Photomicrograph of a urine filtration membrane, 4× objective. The field of view is about 1.5 mm × 1.1 mm.
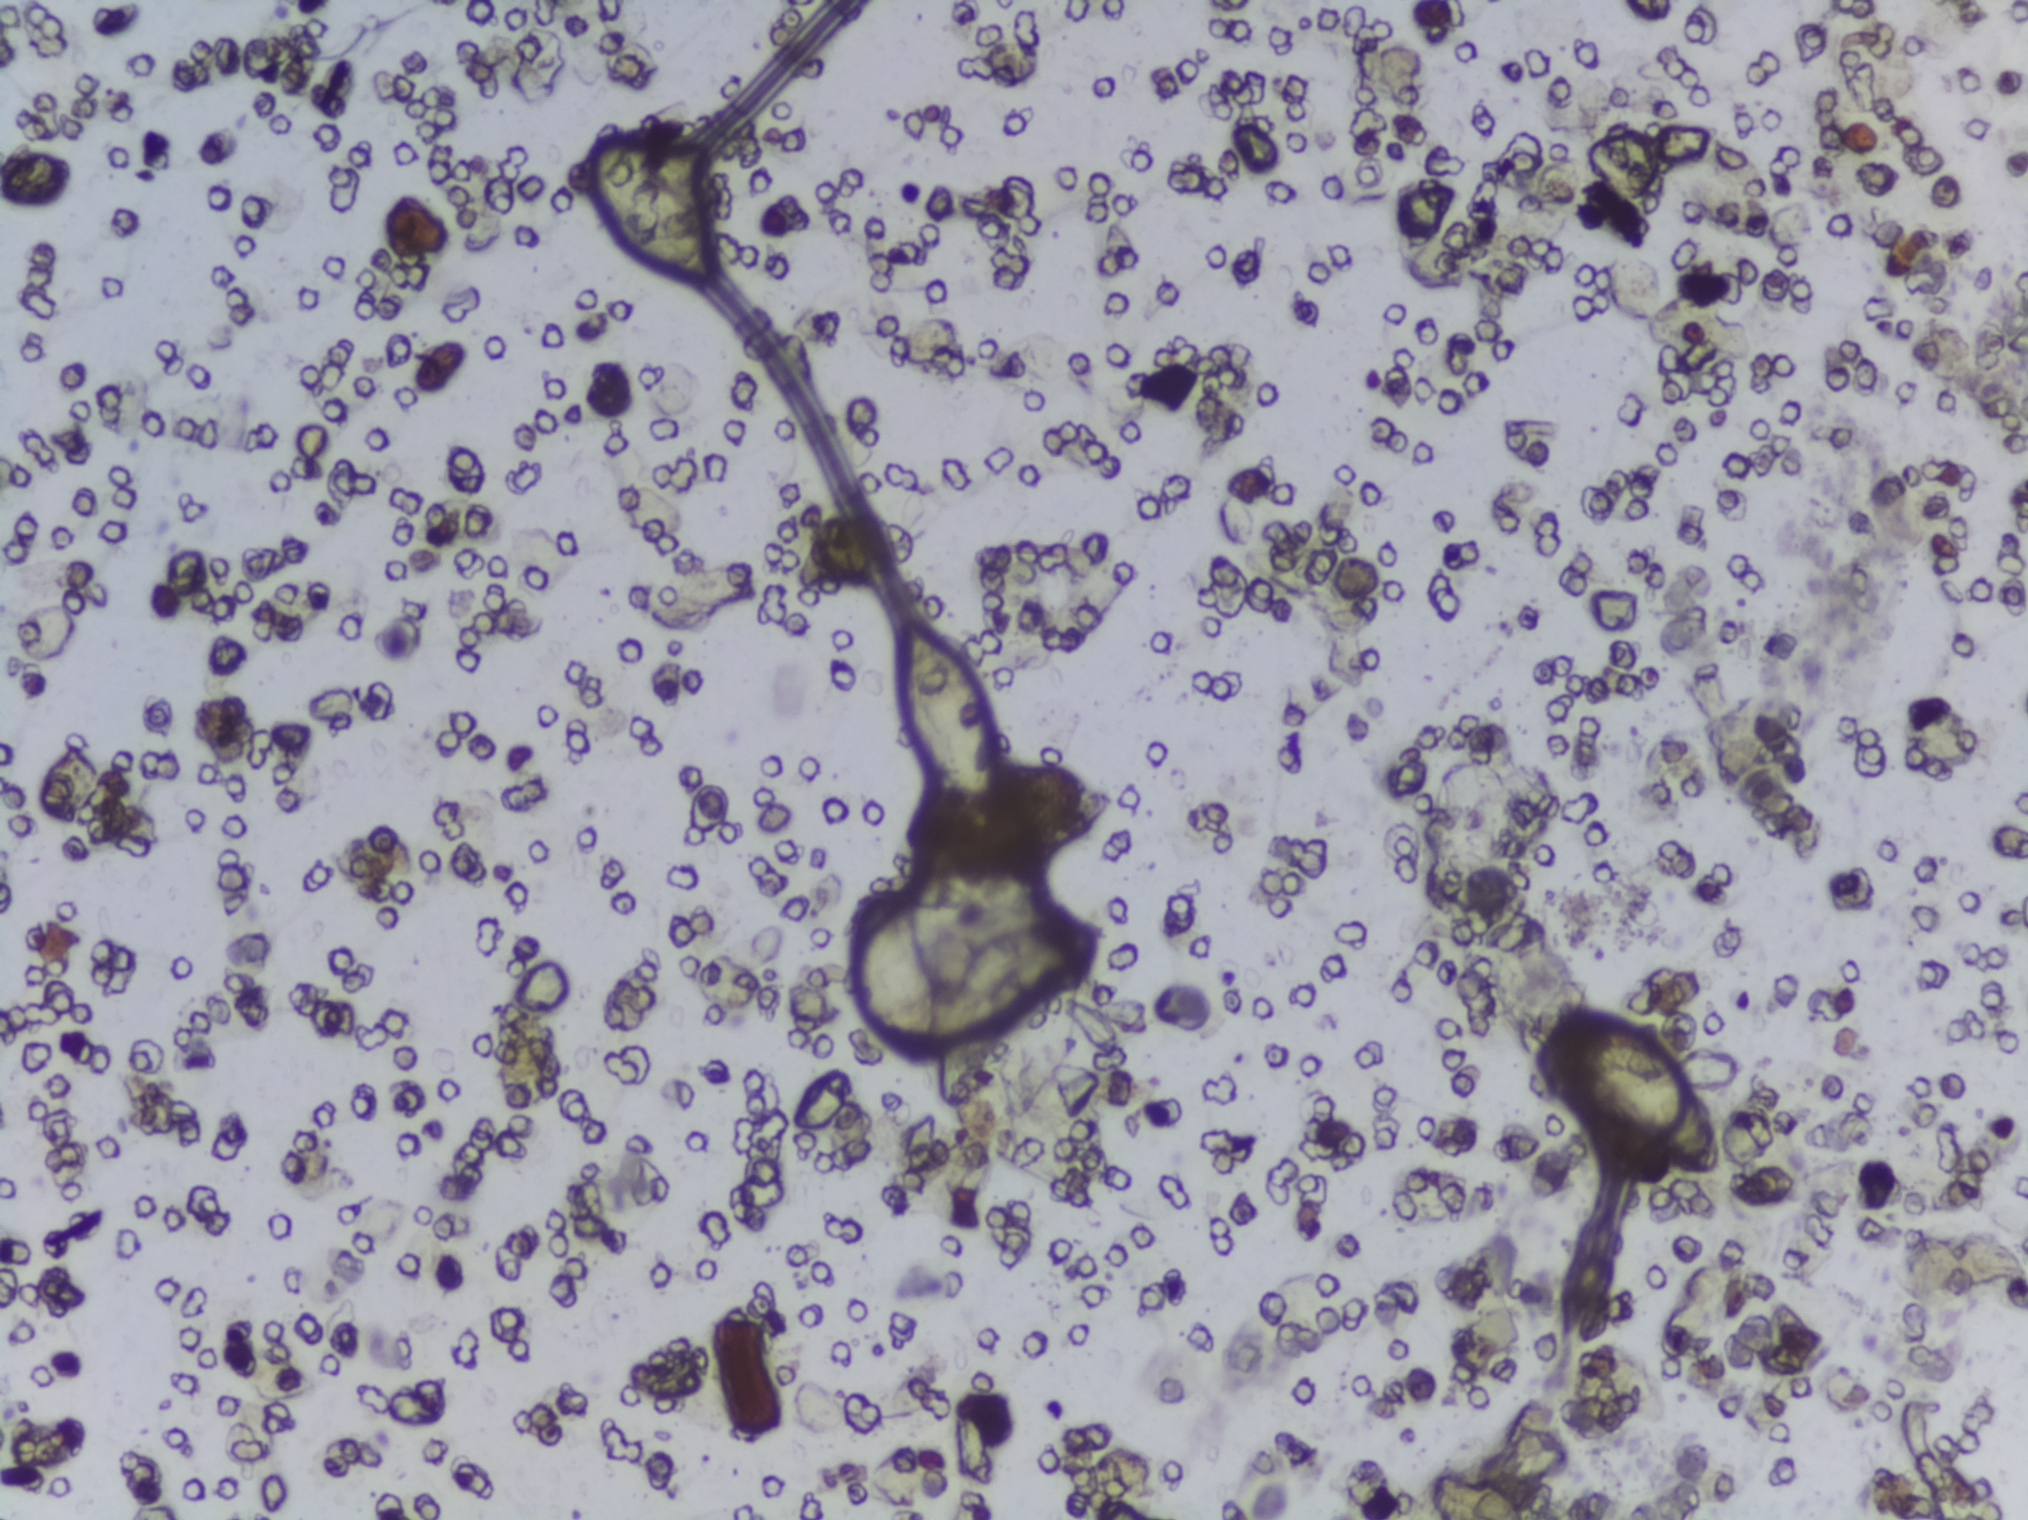
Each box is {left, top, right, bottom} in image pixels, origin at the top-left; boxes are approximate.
Schistosoma eggs are outlined in four areas of this image, listed from left to right: {590, 137, 706, 272}; {844, 846, 978, 1066}; {897, 624, 993, 800}; {1559, 998, 1722, 1170}. An outlined area can hold more than one egg.